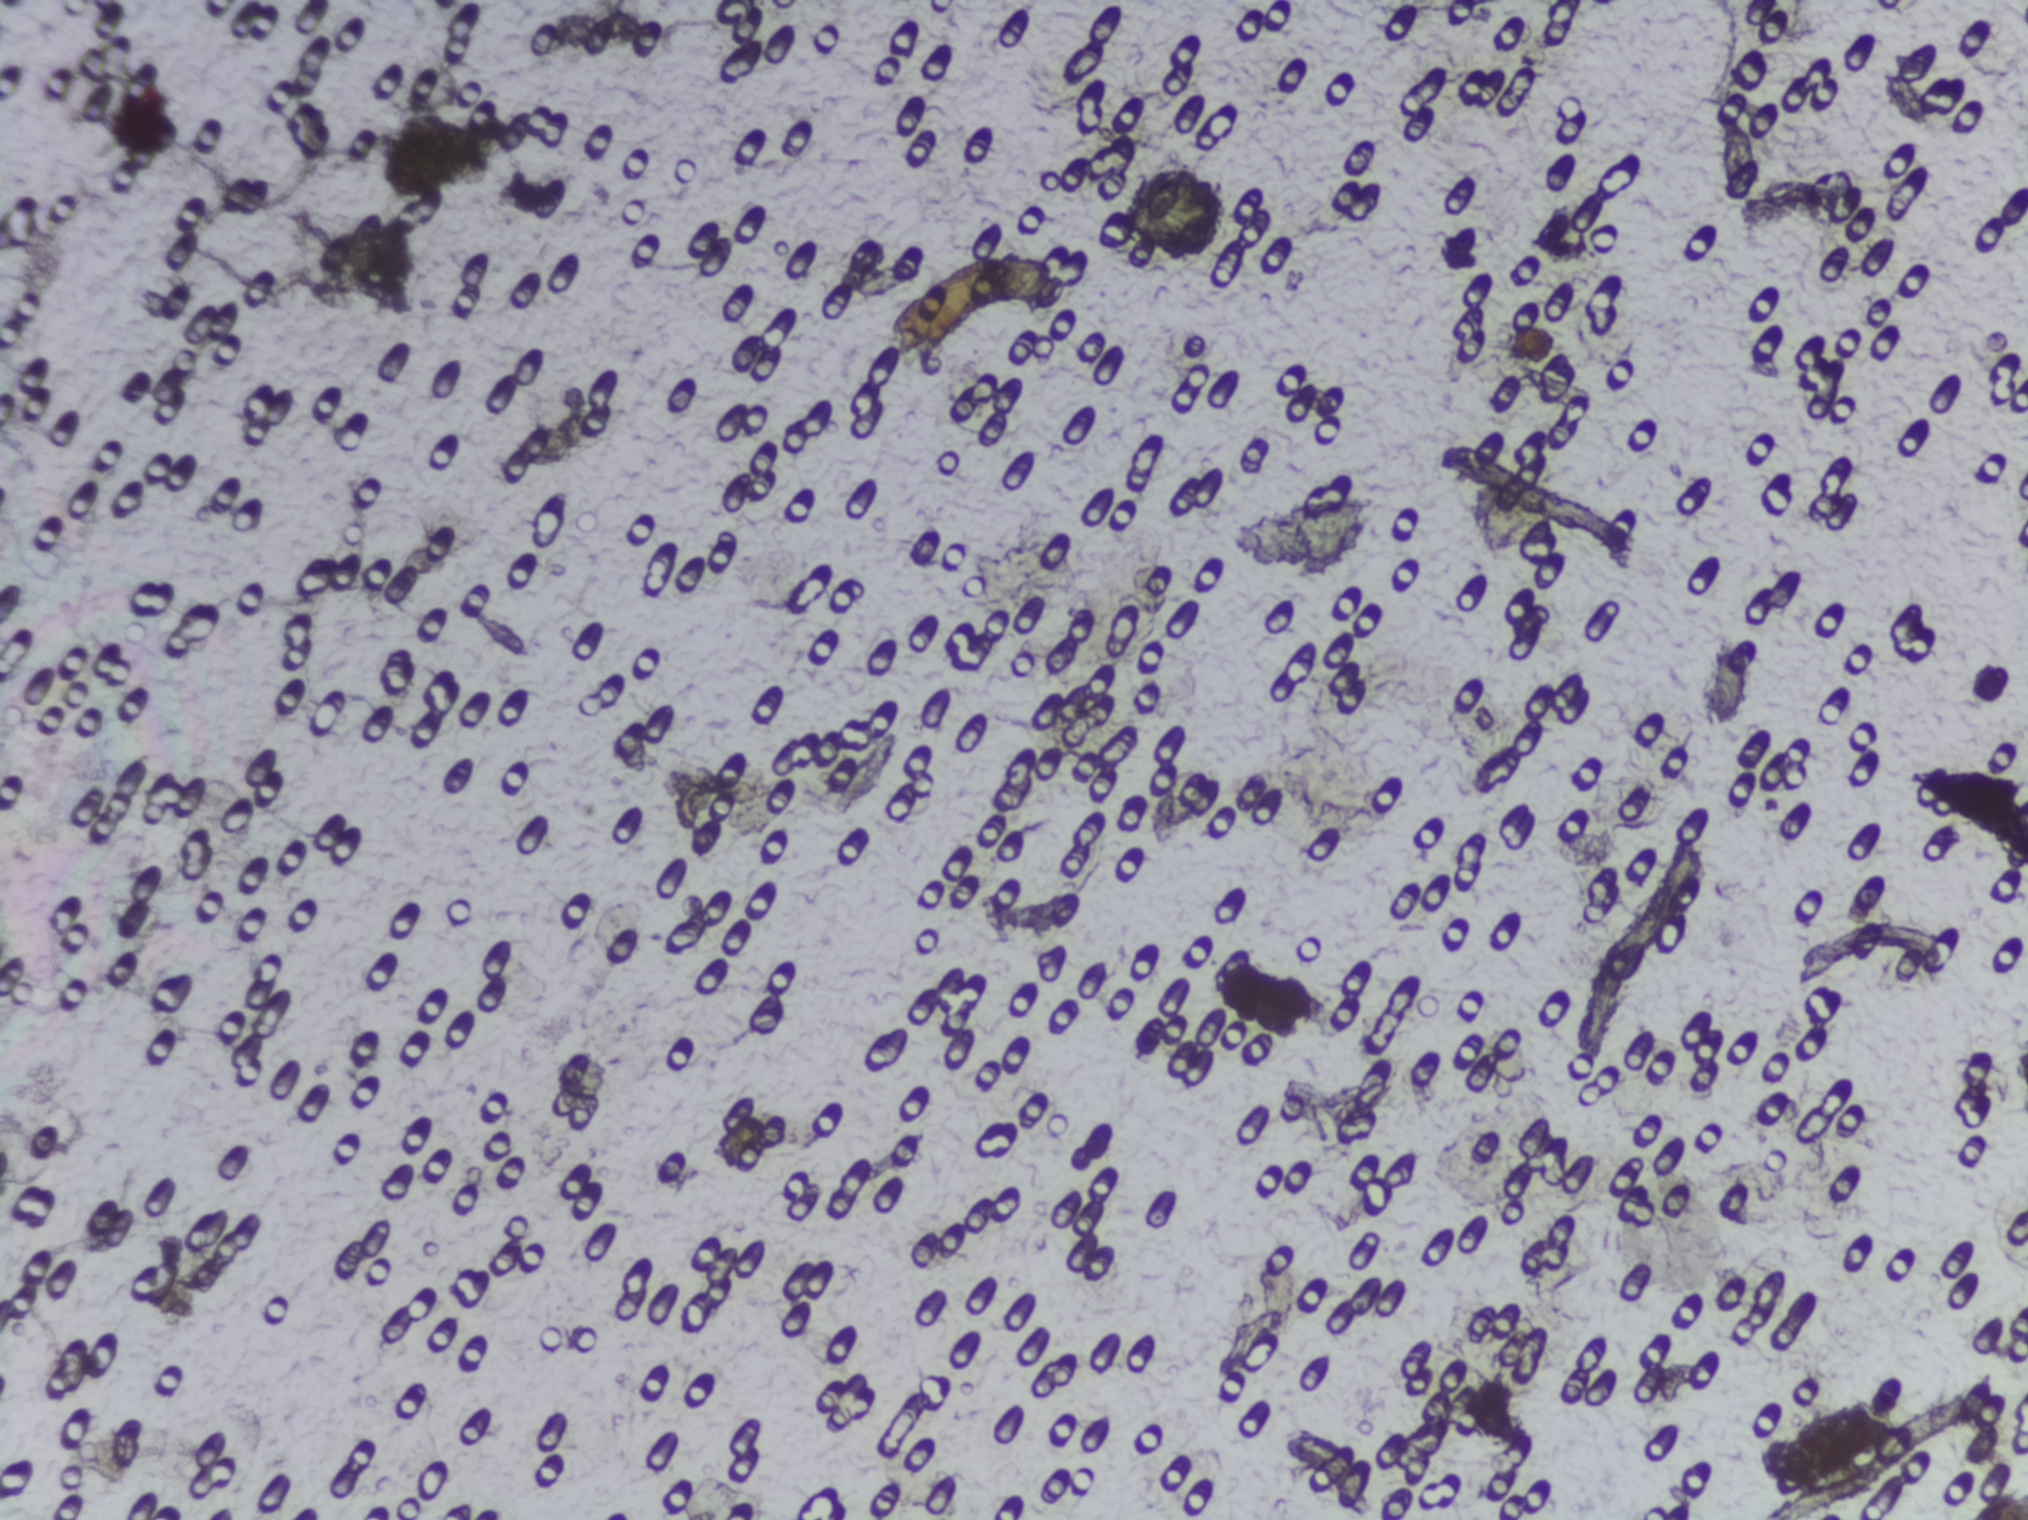
Urine filter membrane photographed through a 4× microscope objective.
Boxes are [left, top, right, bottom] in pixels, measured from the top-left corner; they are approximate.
One area of this image is outlined as Schistosoma eggs: [1763, 1390, 1929, 1503]. The marked pixels themselves, not the box around them, cover about 0.4% of the image. Eggs that touch can end up inside the same outlined area.